Urine filter membrane photographed through a 4× microscope objective. The image covers about 1.5 × 1.1 mm of the membrane.
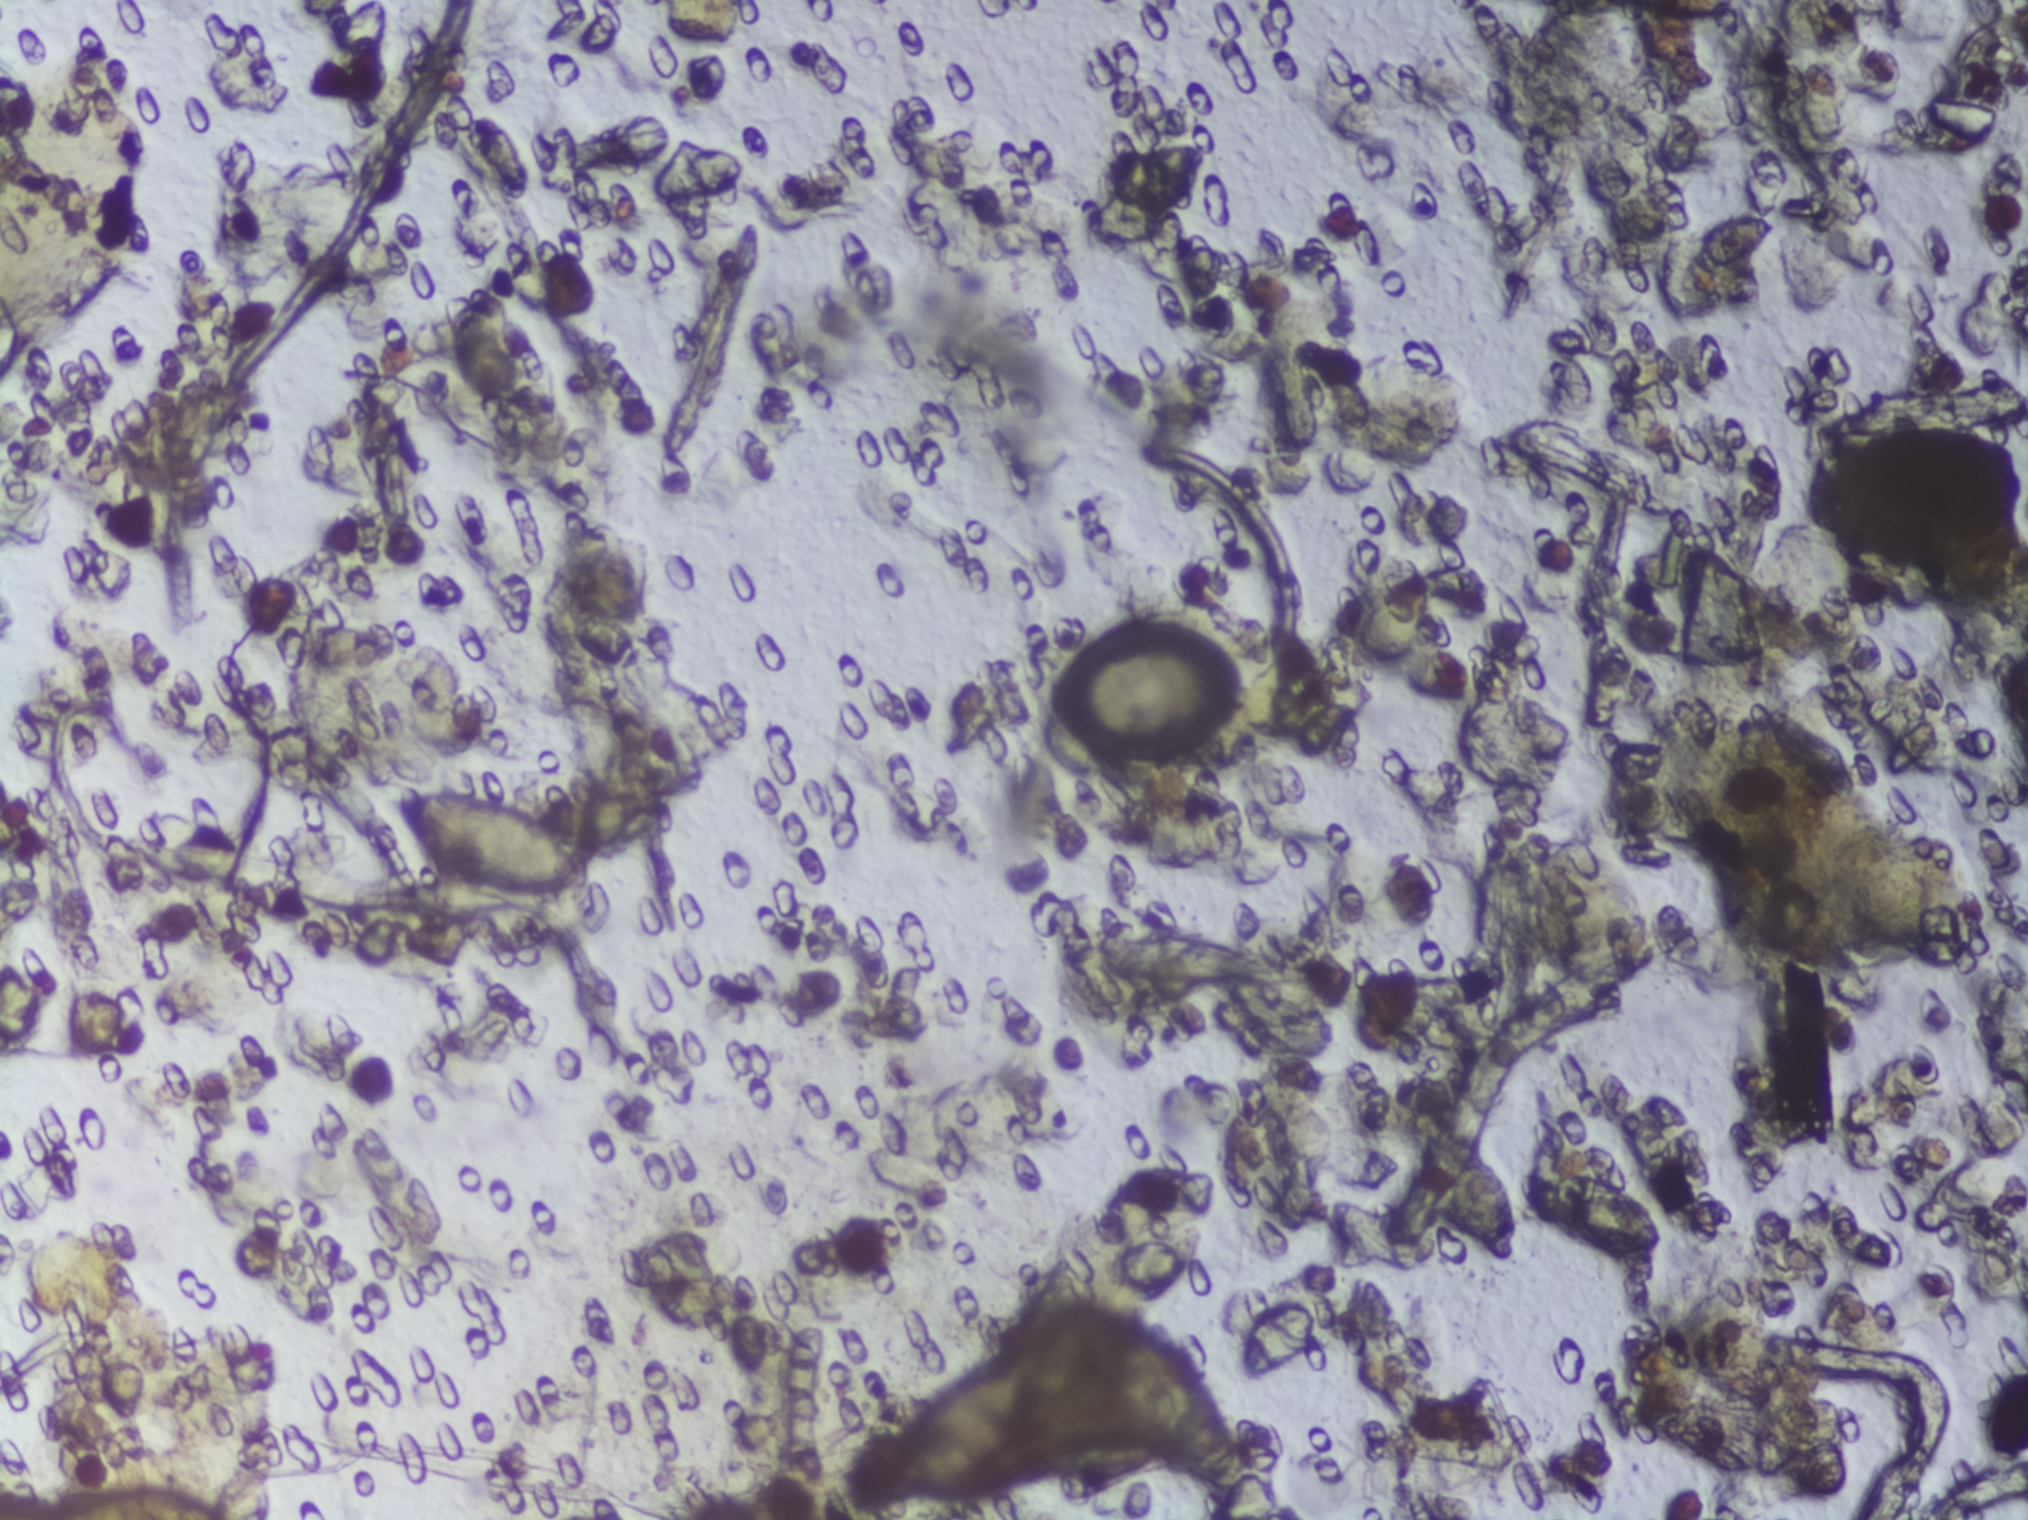
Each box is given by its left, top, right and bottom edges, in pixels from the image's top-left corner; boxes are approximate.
Four areas of this image are outlined as Schistosoma eggs, from left to right: (left=387, top=788, right=639, bottom=898); (left=1082, top=1317, right=1242, bottom=1485); (left=1416, top=1131, right=1517, bottom=1254); (left=1529, top=1167, right=1667, bottom=1259). Marked pixels, not the boxes around them: about 1.7% of the image. Eggs that touch can end up inside the same outlined area. Any one outlined egg may, rarely, be S. mansoni rather than S. haematobium.